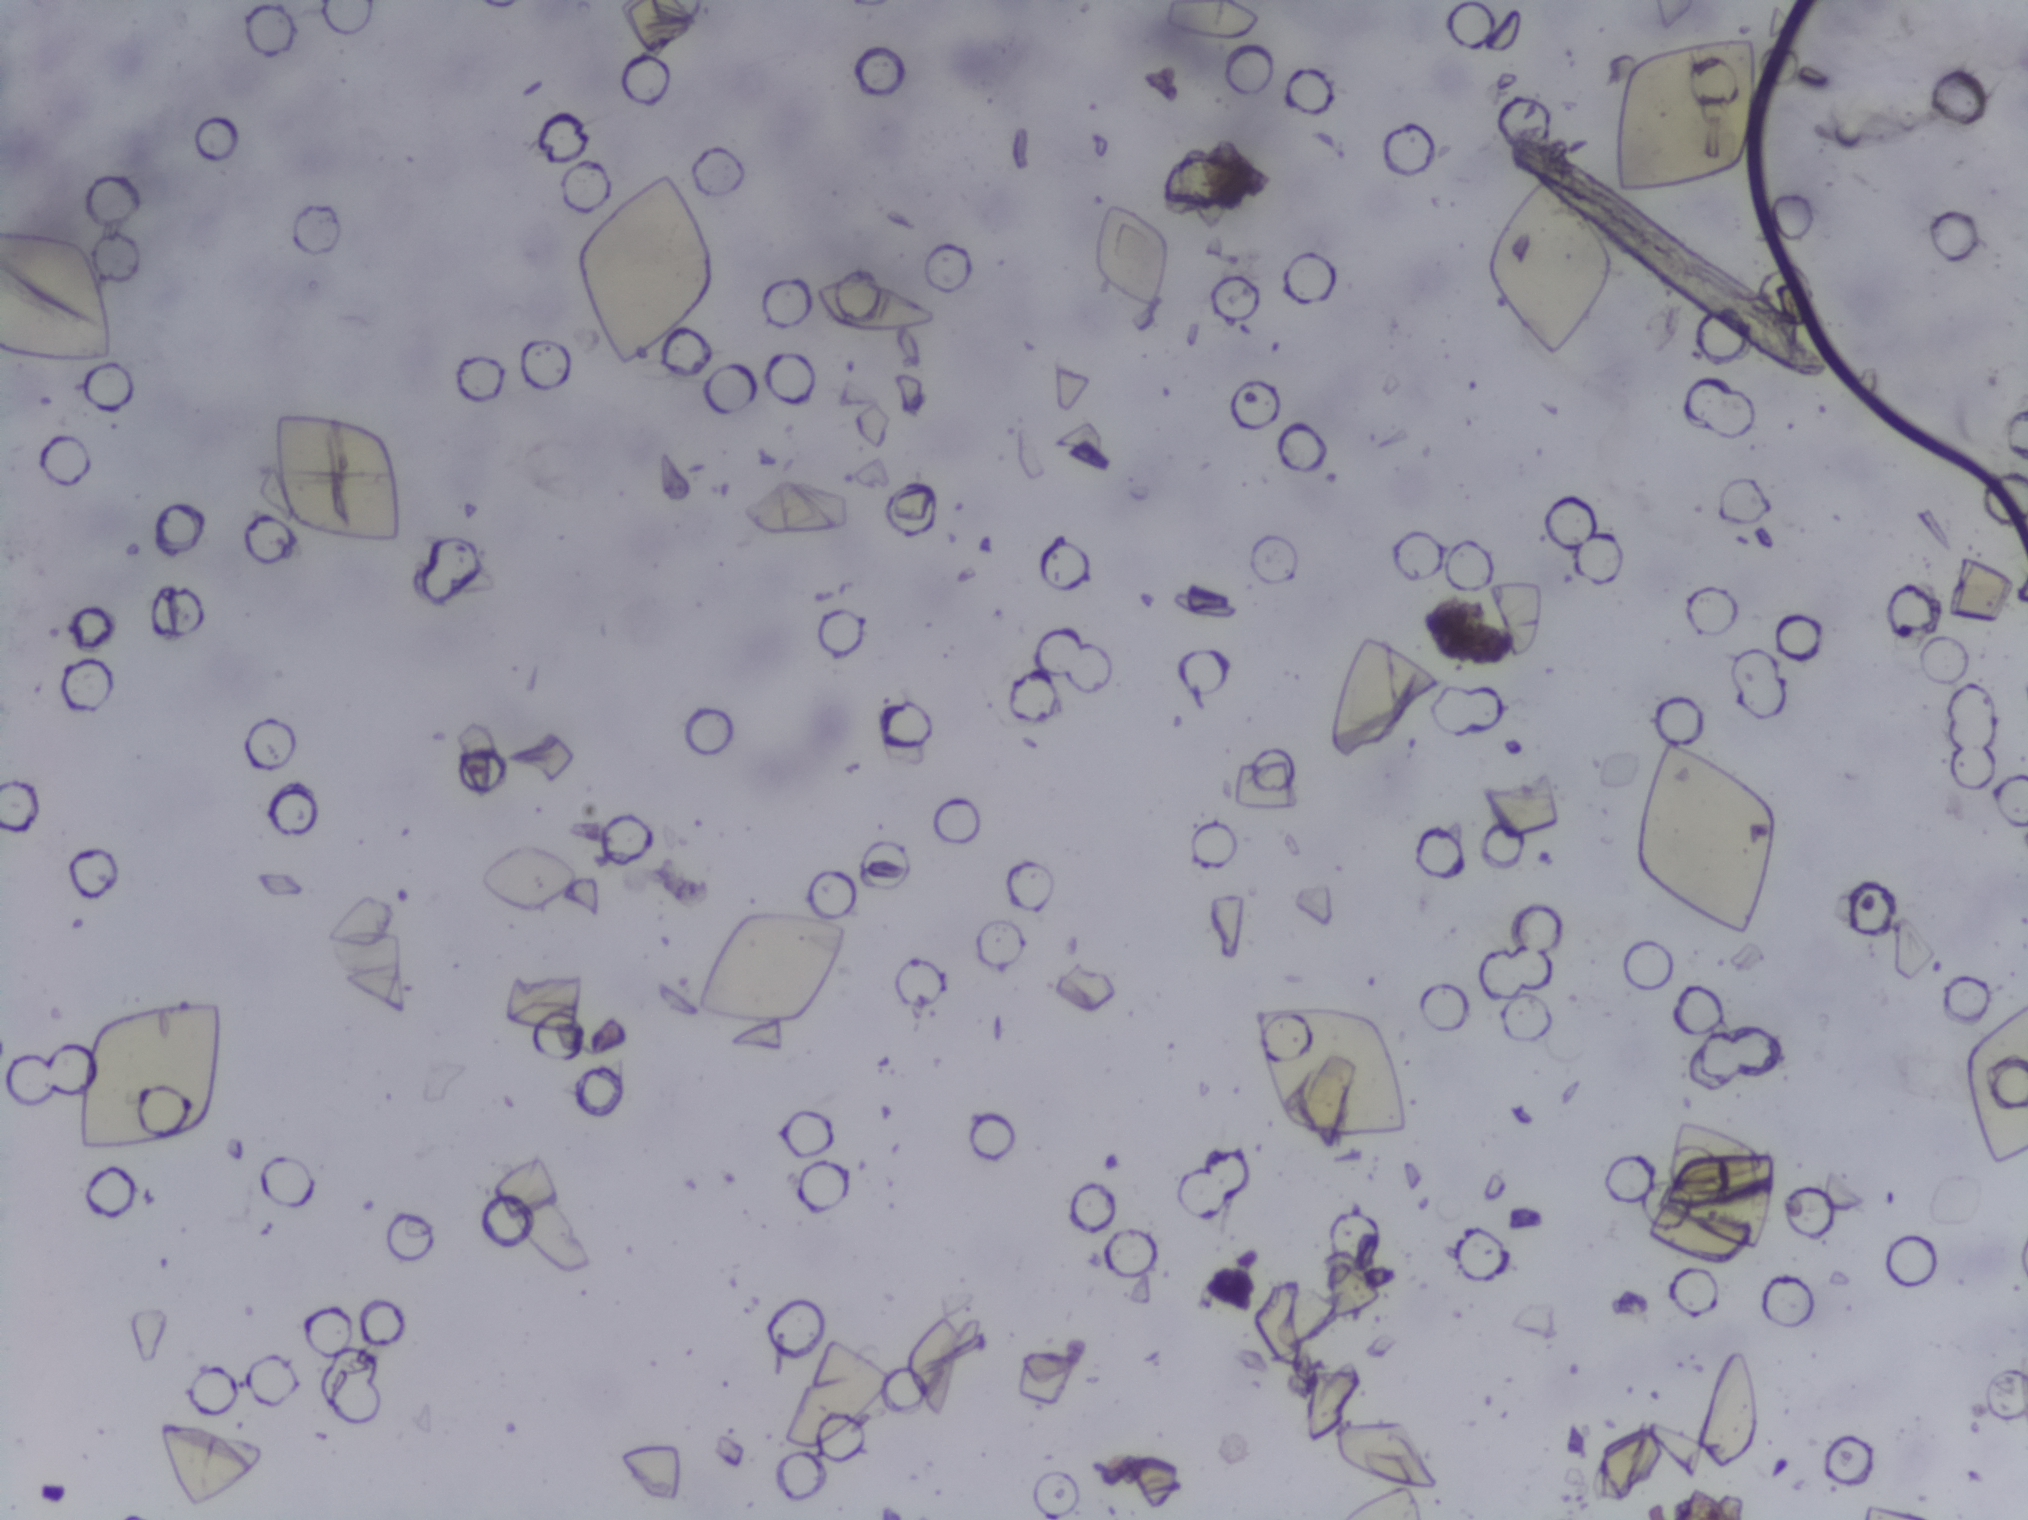
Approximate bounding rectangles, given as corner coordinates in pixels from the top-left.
No Schistosoma egg is outlined in this image's expert annotation.
Urine filter membrane photographed through a 4× microscope objective.